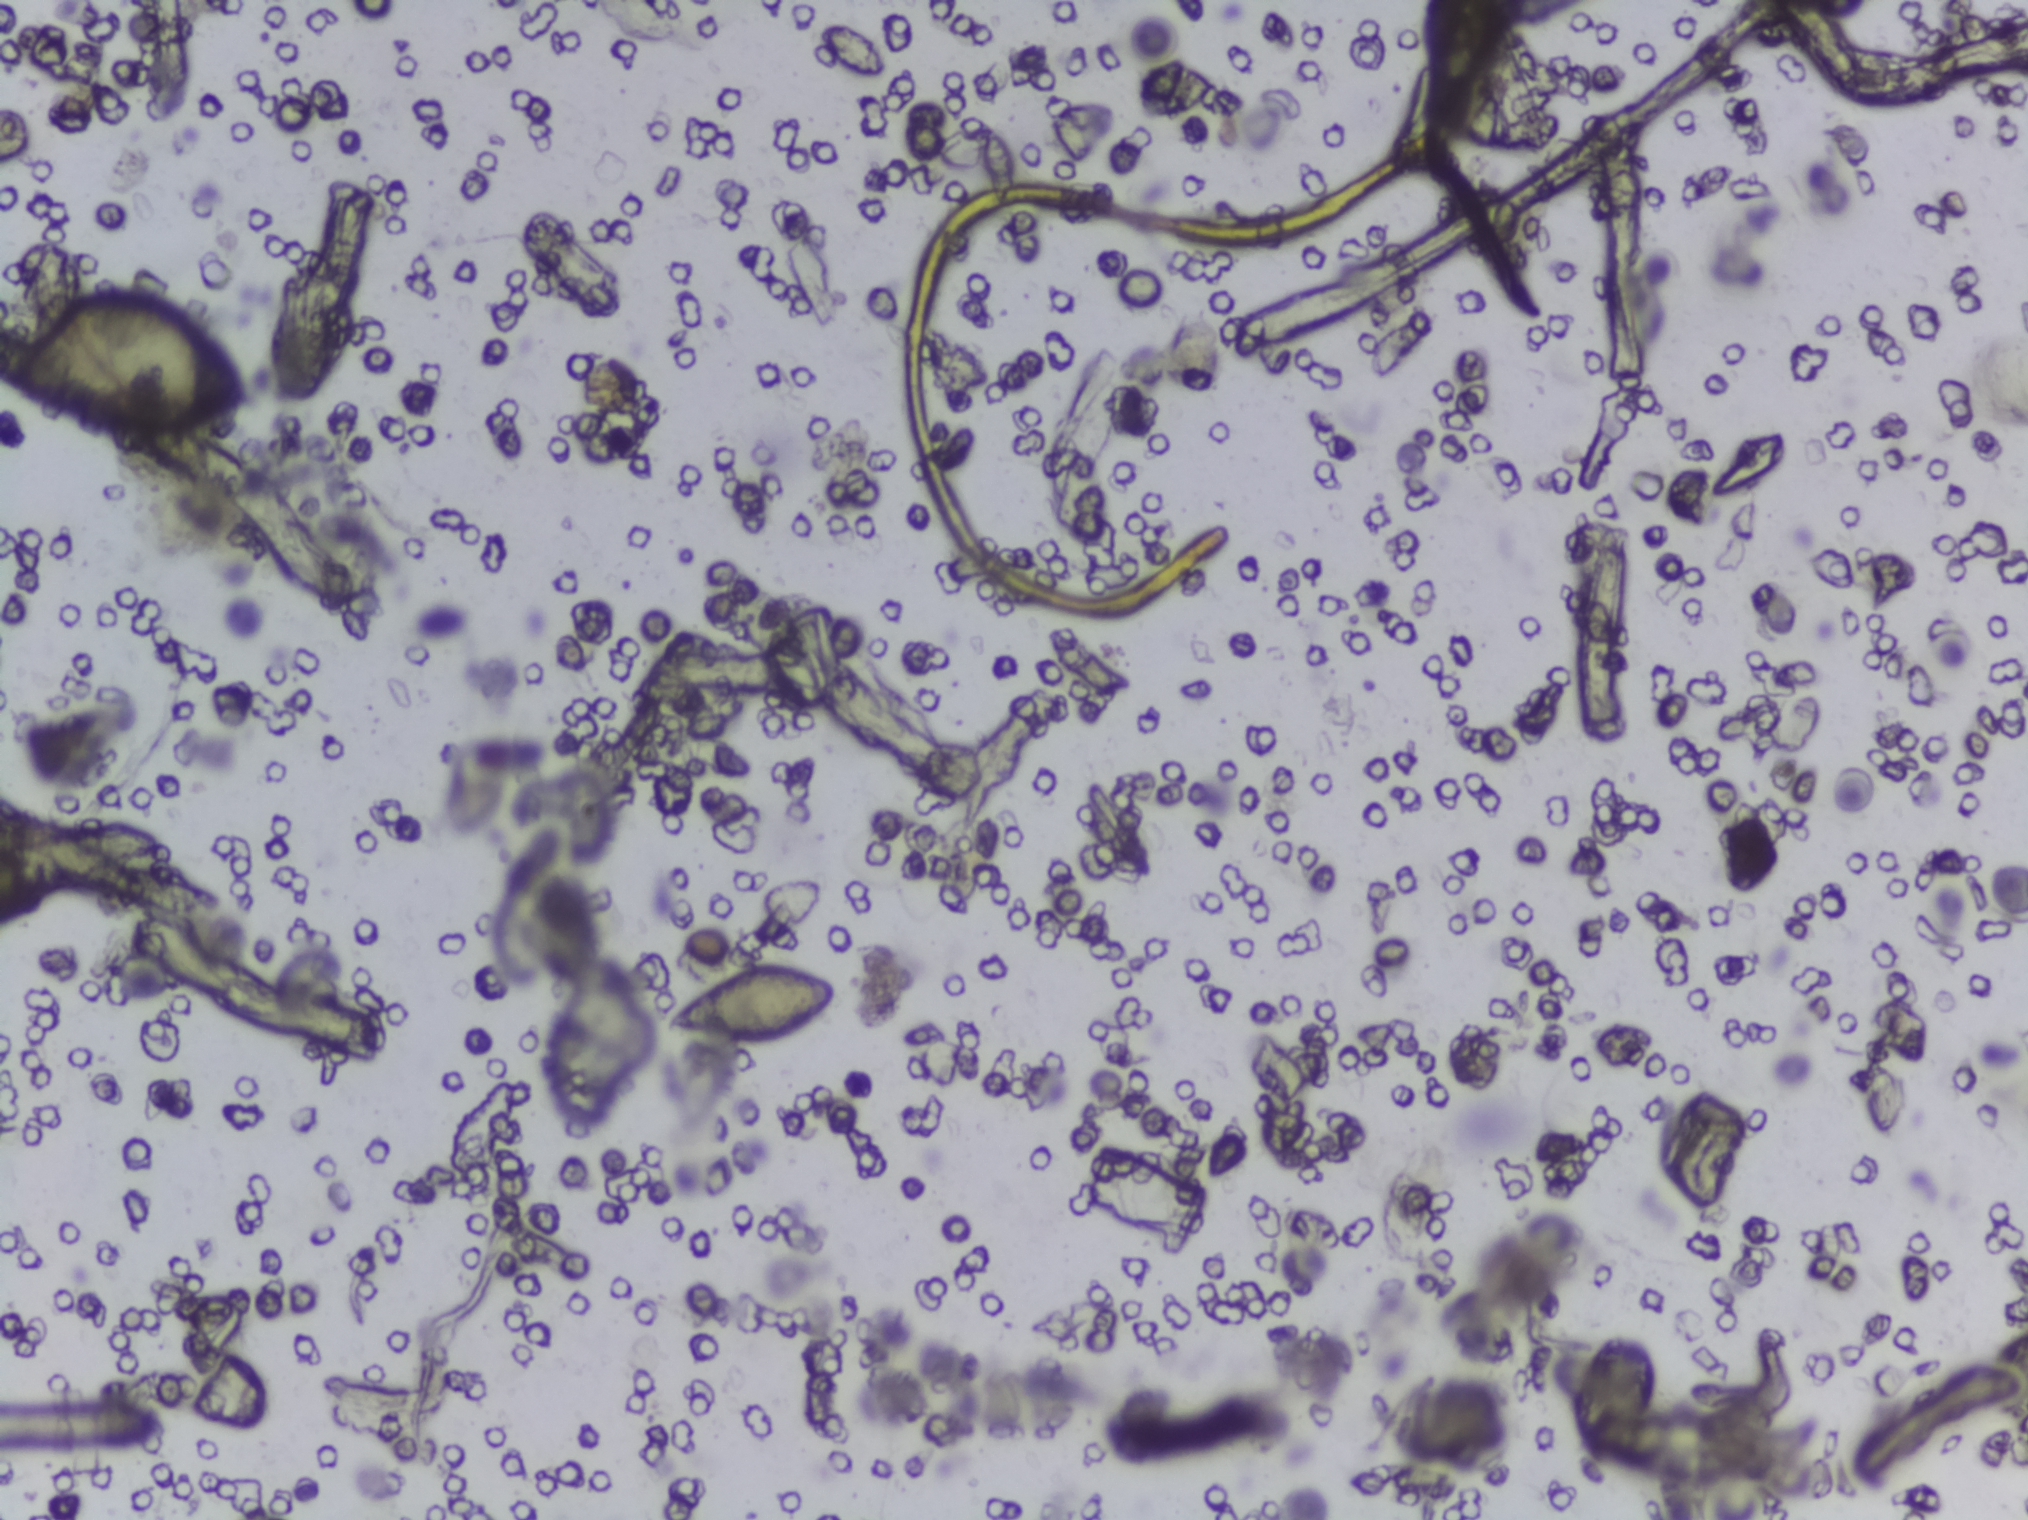
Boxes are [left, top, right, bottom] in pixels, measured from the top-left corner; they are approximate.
Two areas of this image are outlined as Schistosoma eggs, from left to right: [66, 290, 252, 425] and [666, 965, 836, 1042]. About 0.8% of the image's pixels are marked (the marked pixels themselves, not the boxes around them). Eggs that touch can end up inside the same outlined area.
Microscope photograph (4× objective) of a membrane that a urine sample was filtered through. The image covers about 1.5 × 1.1 mm of the membrane.